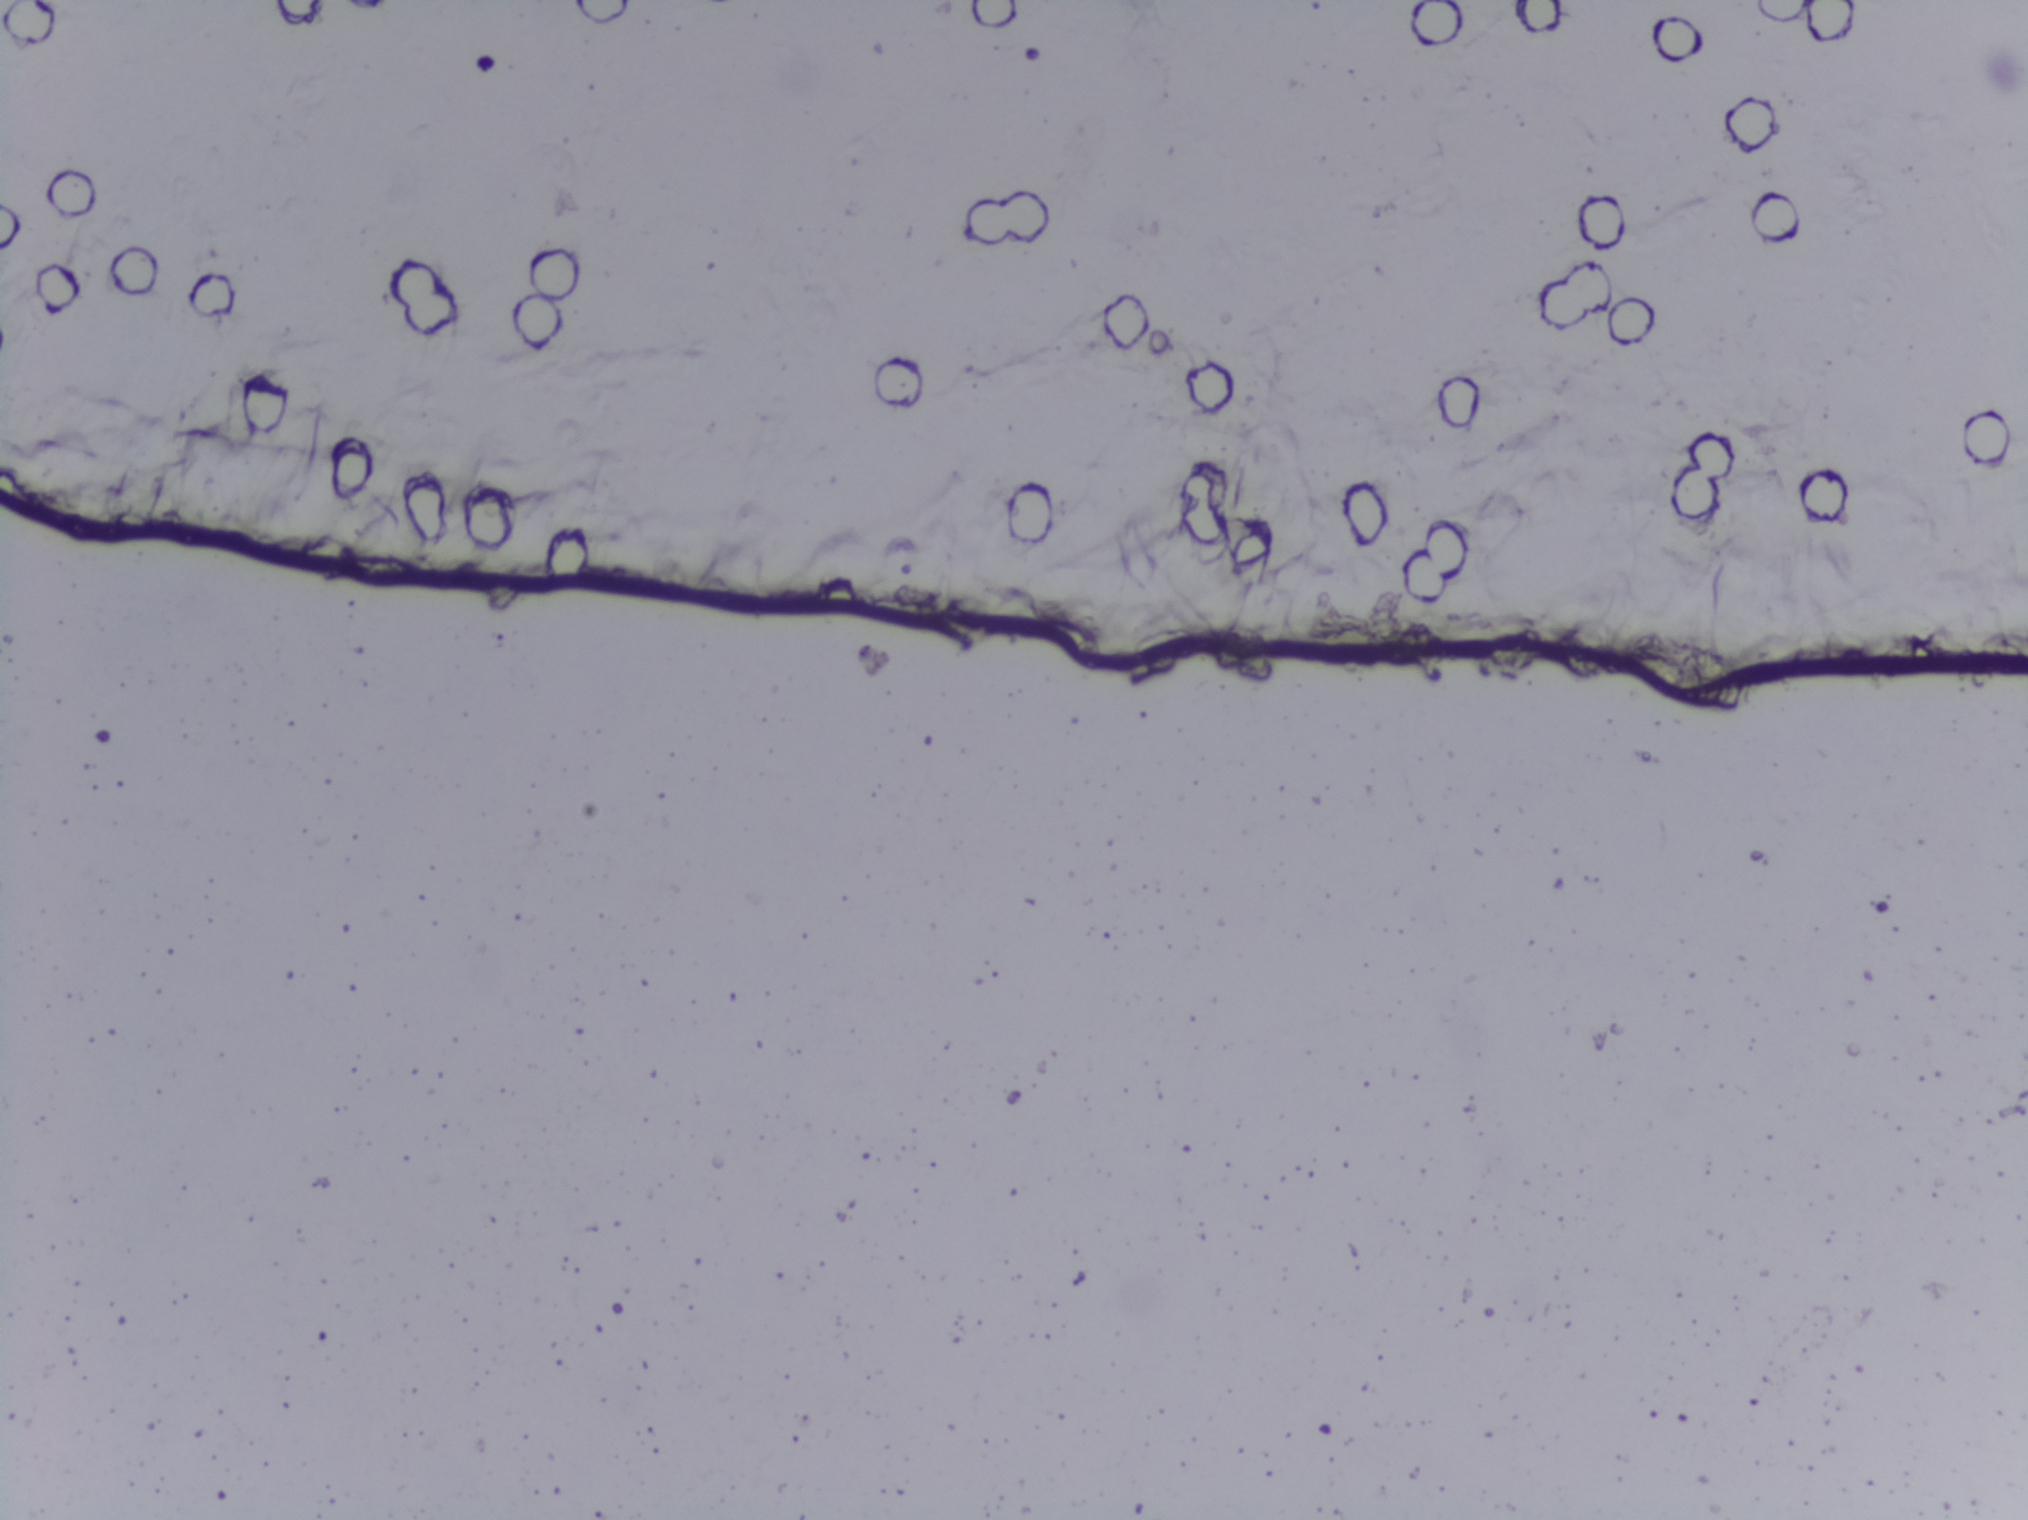
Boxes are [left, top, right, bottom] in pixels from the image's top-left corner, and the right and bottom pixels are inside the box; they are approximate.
No Schistosoma egg is outlined in this image's expert annotation.
Photomicrograph of a urine filtration membrane, 4× objective.